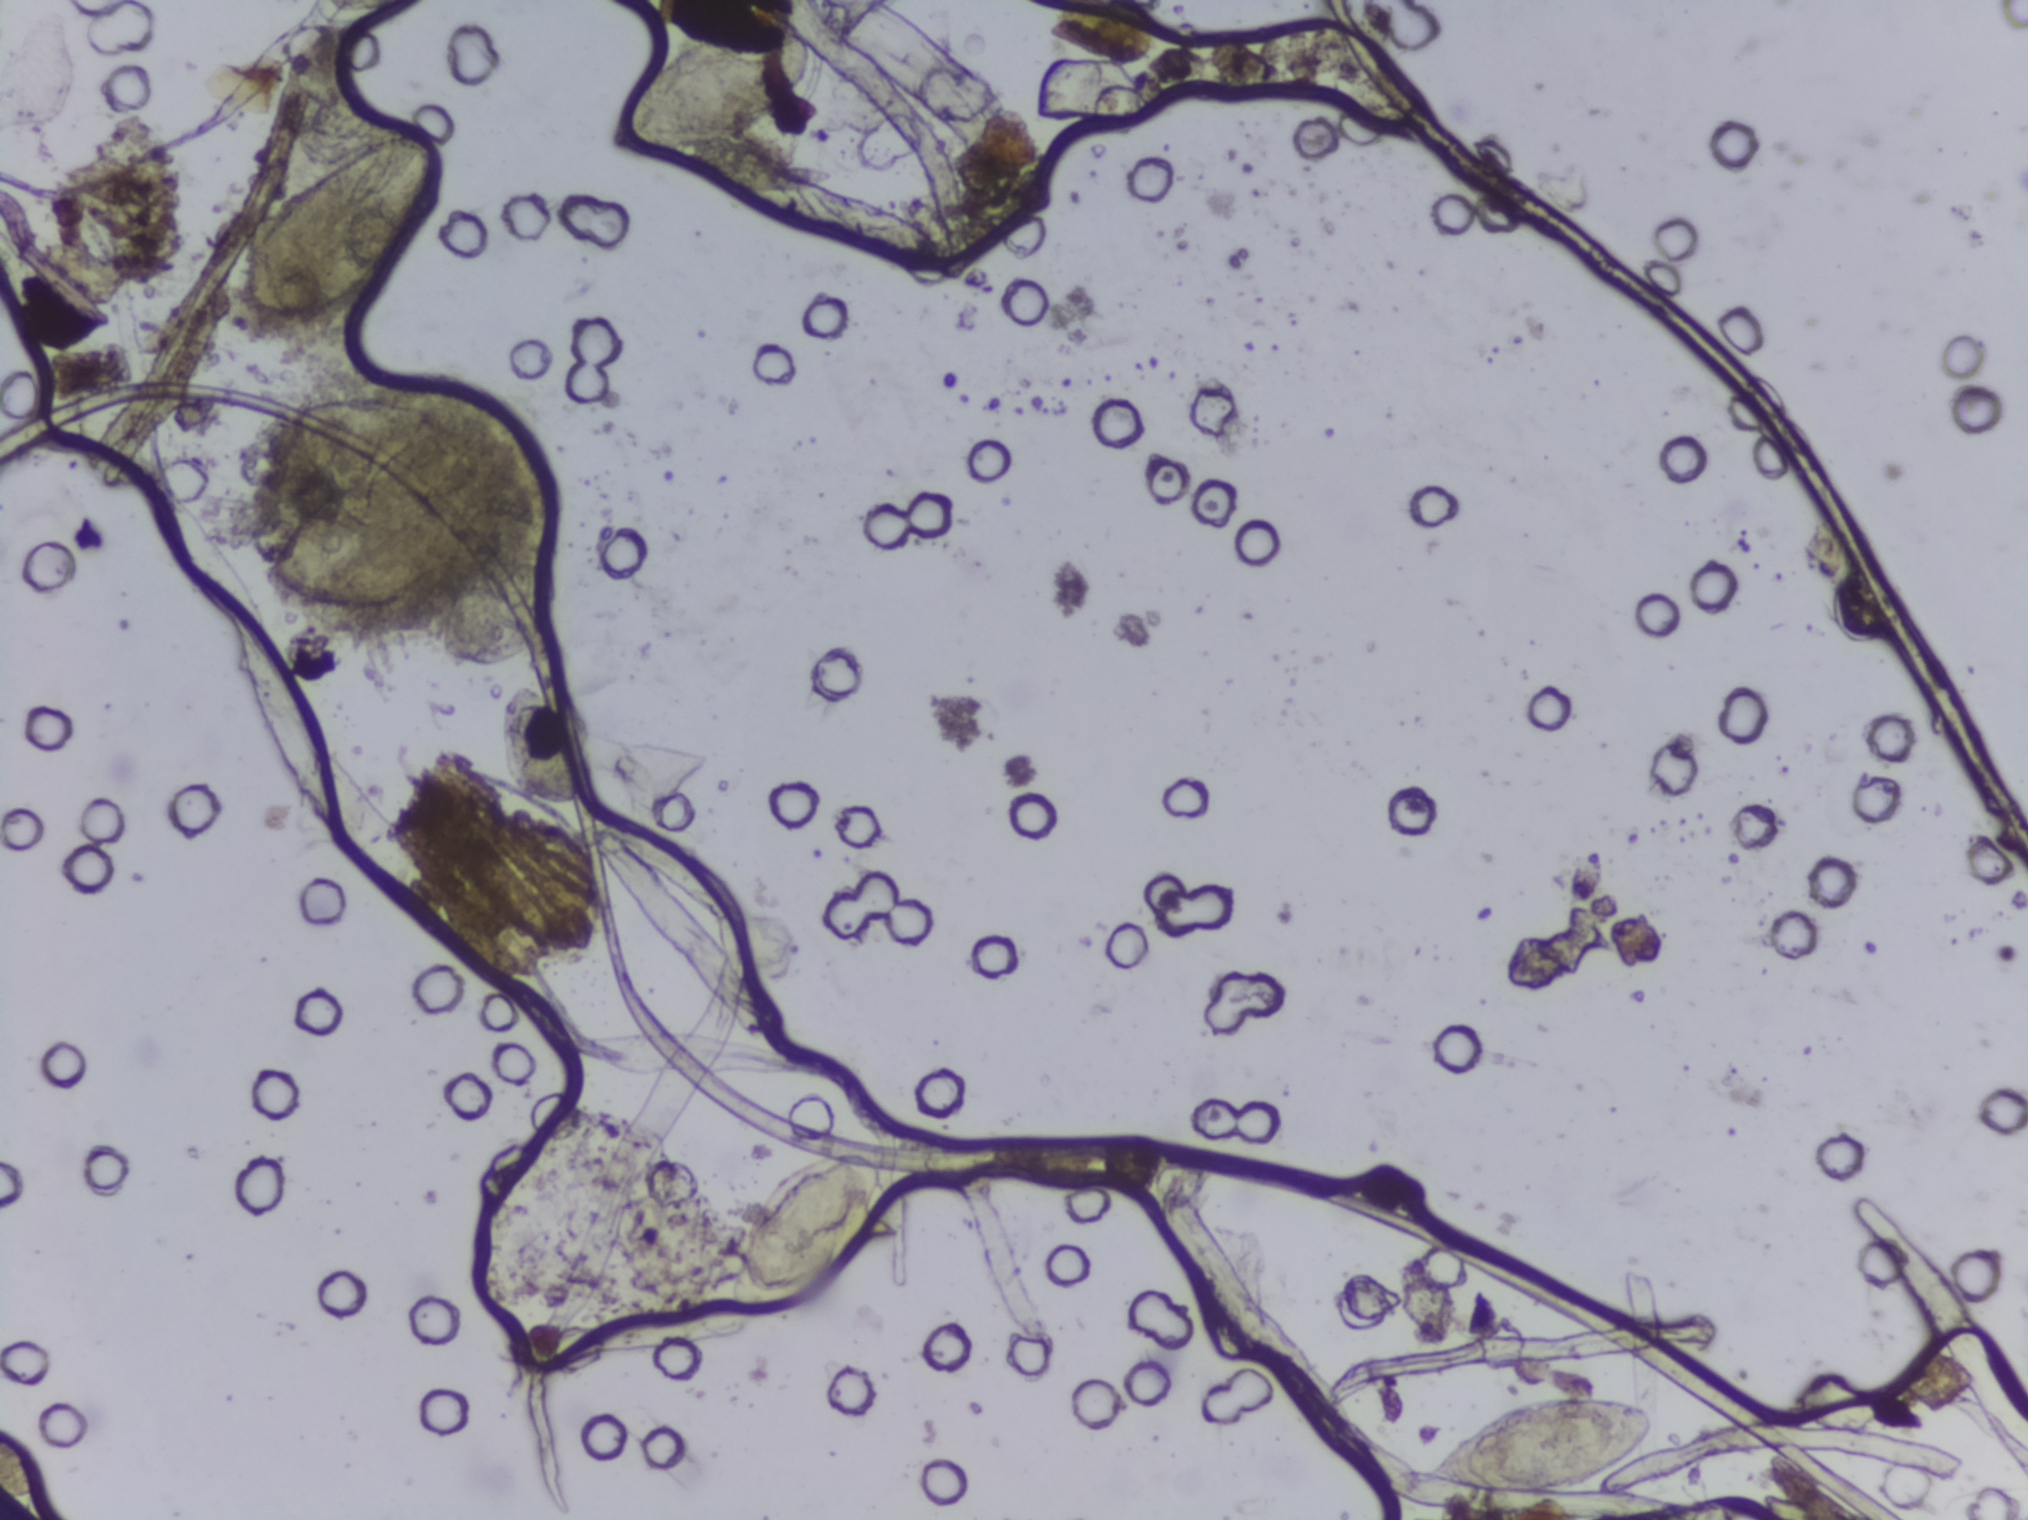
Urine filtration membrane under a 4× objective, photographed by an automated digital microscope.
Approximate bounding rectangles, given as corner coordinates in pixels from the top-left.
Six areas of this image are outlined as Schistosoma eggs, from left to right: (x1=240, y1=133, x2=439, y2=317); (x1=270, y1=396, x2=501, y2=609); (x1=503, y1=684, x2=587, y2=806); (x1=612, y1=11, x2=812, y2=150); (x1=722, y1=1150, x2=888, y2=1316); (x1=1422, y1=1393, x2=1654, y2=1503). Marked pixels, not the boxes around them: about 4.0% of the image. An outlined area can hold more than one egg.